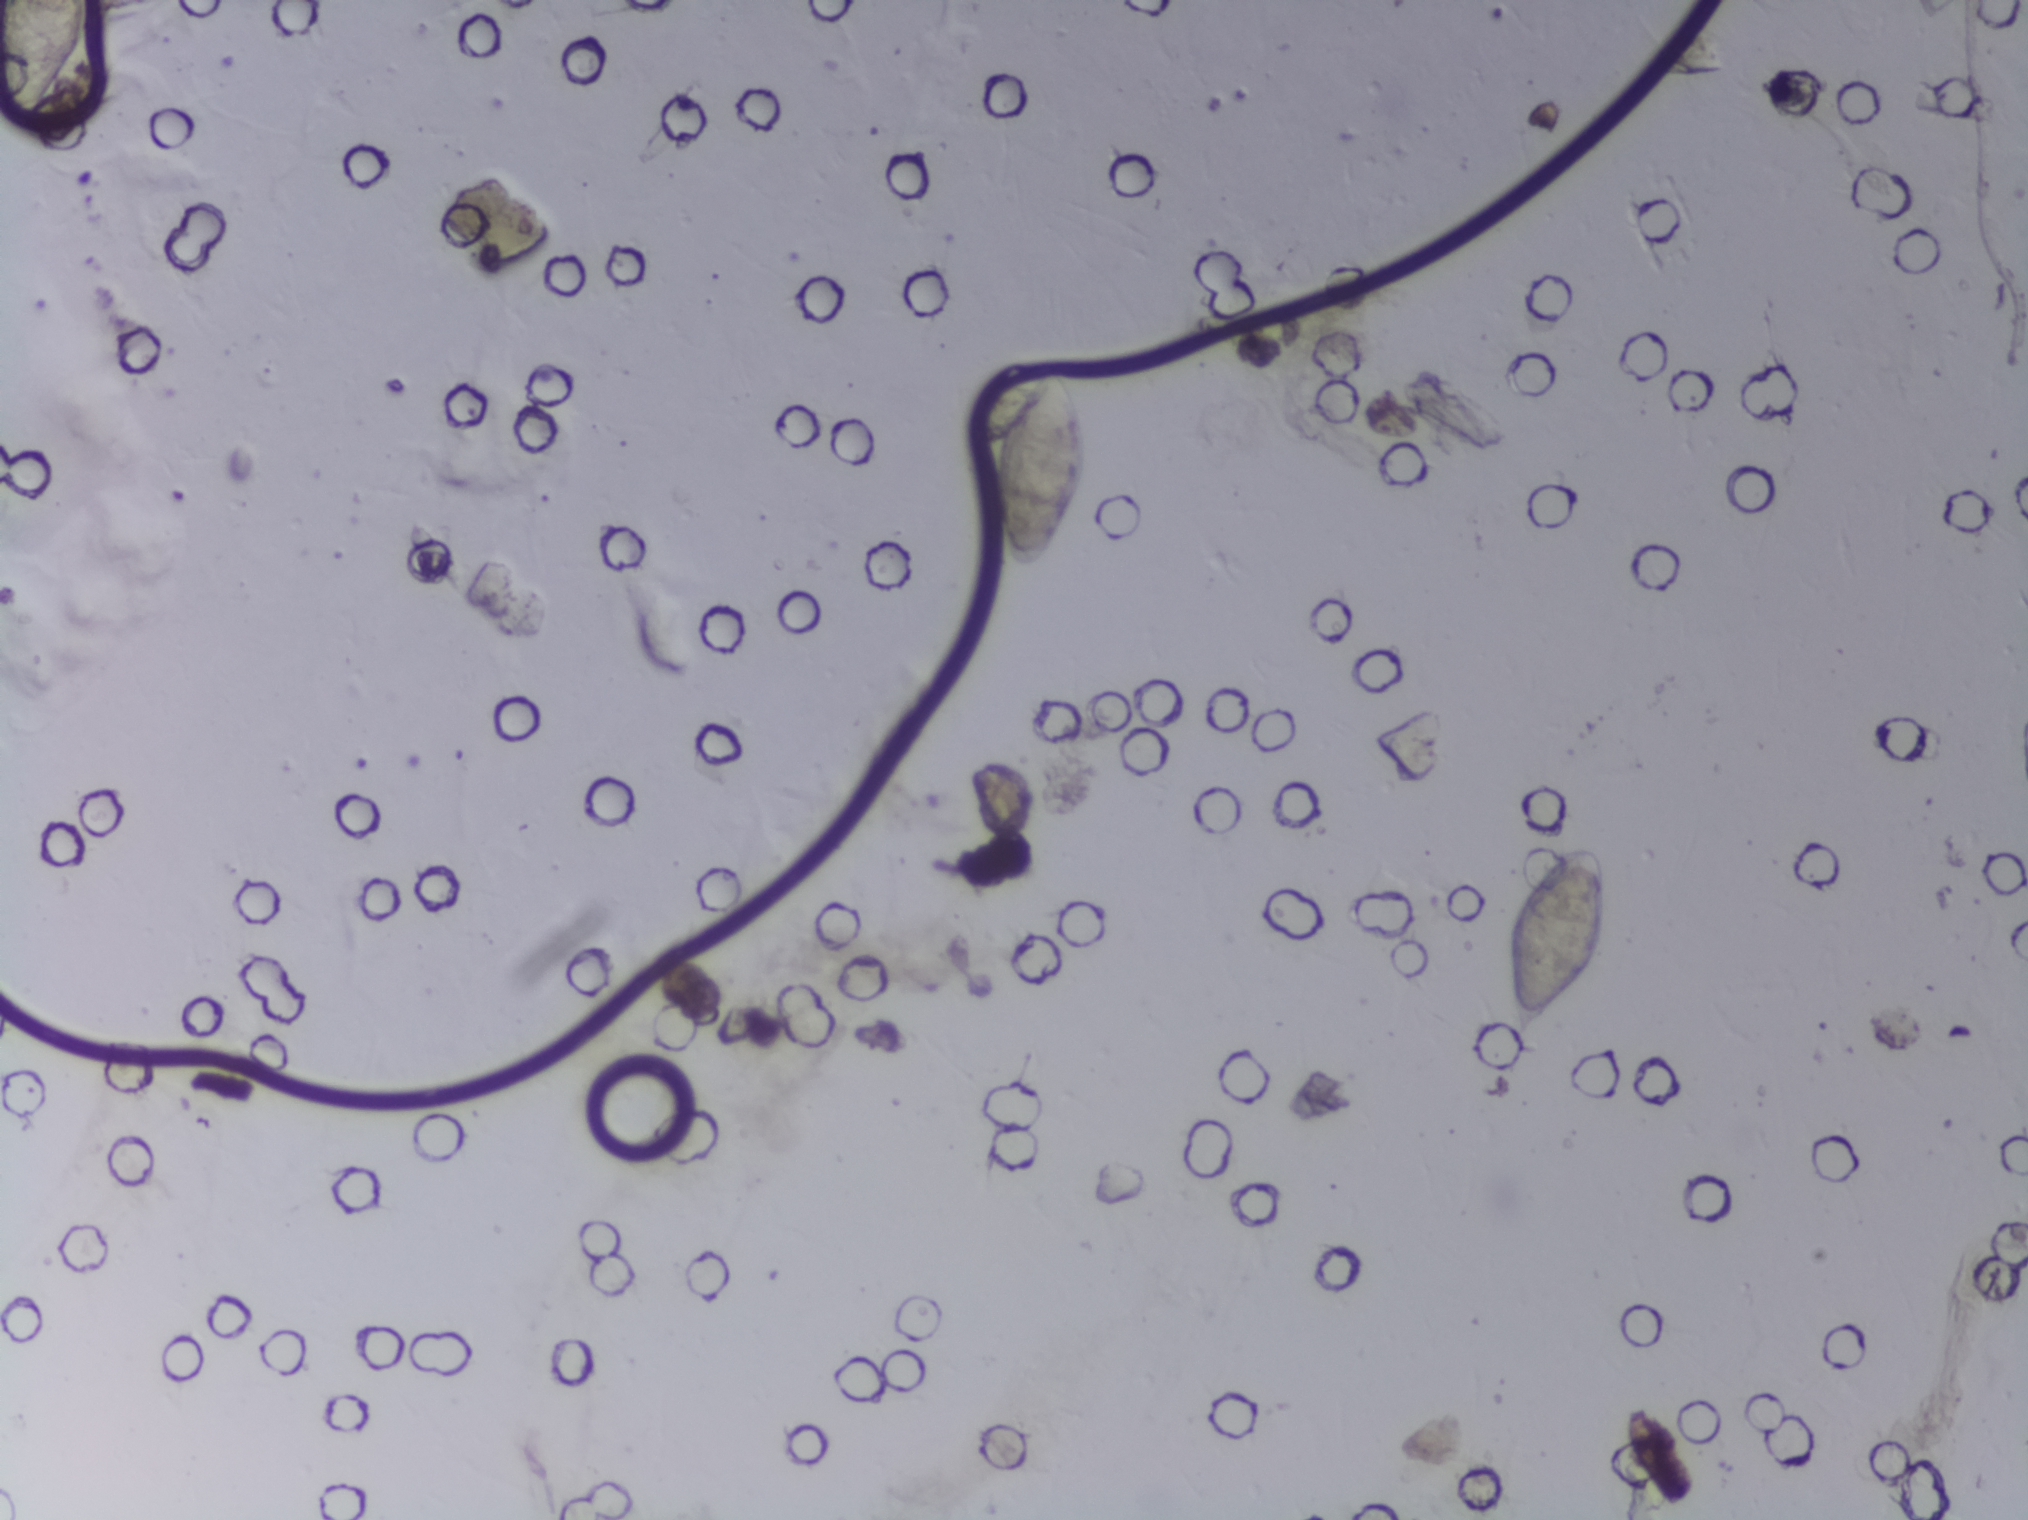
Urine filtration membrane under a 4× objective, photographed by an automated digital microscope.
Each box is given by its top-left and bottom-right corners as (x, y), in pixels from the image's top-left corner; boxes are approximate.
Three areas of this image are outlined as Schistosoma eggs, from left to right: top-left (0, 0), bottom-right (89, 125) (reaching the left and top edges of the frame); top-left (983, 360), bottom-right (1092, 579); top-left (1500, 838), bottom-right (1609, 1044). About 1.4% of the image's pixels are marked (the marked pixels themselves, not the boxes around them). Eggs that touch can end up inside the same outlined area.